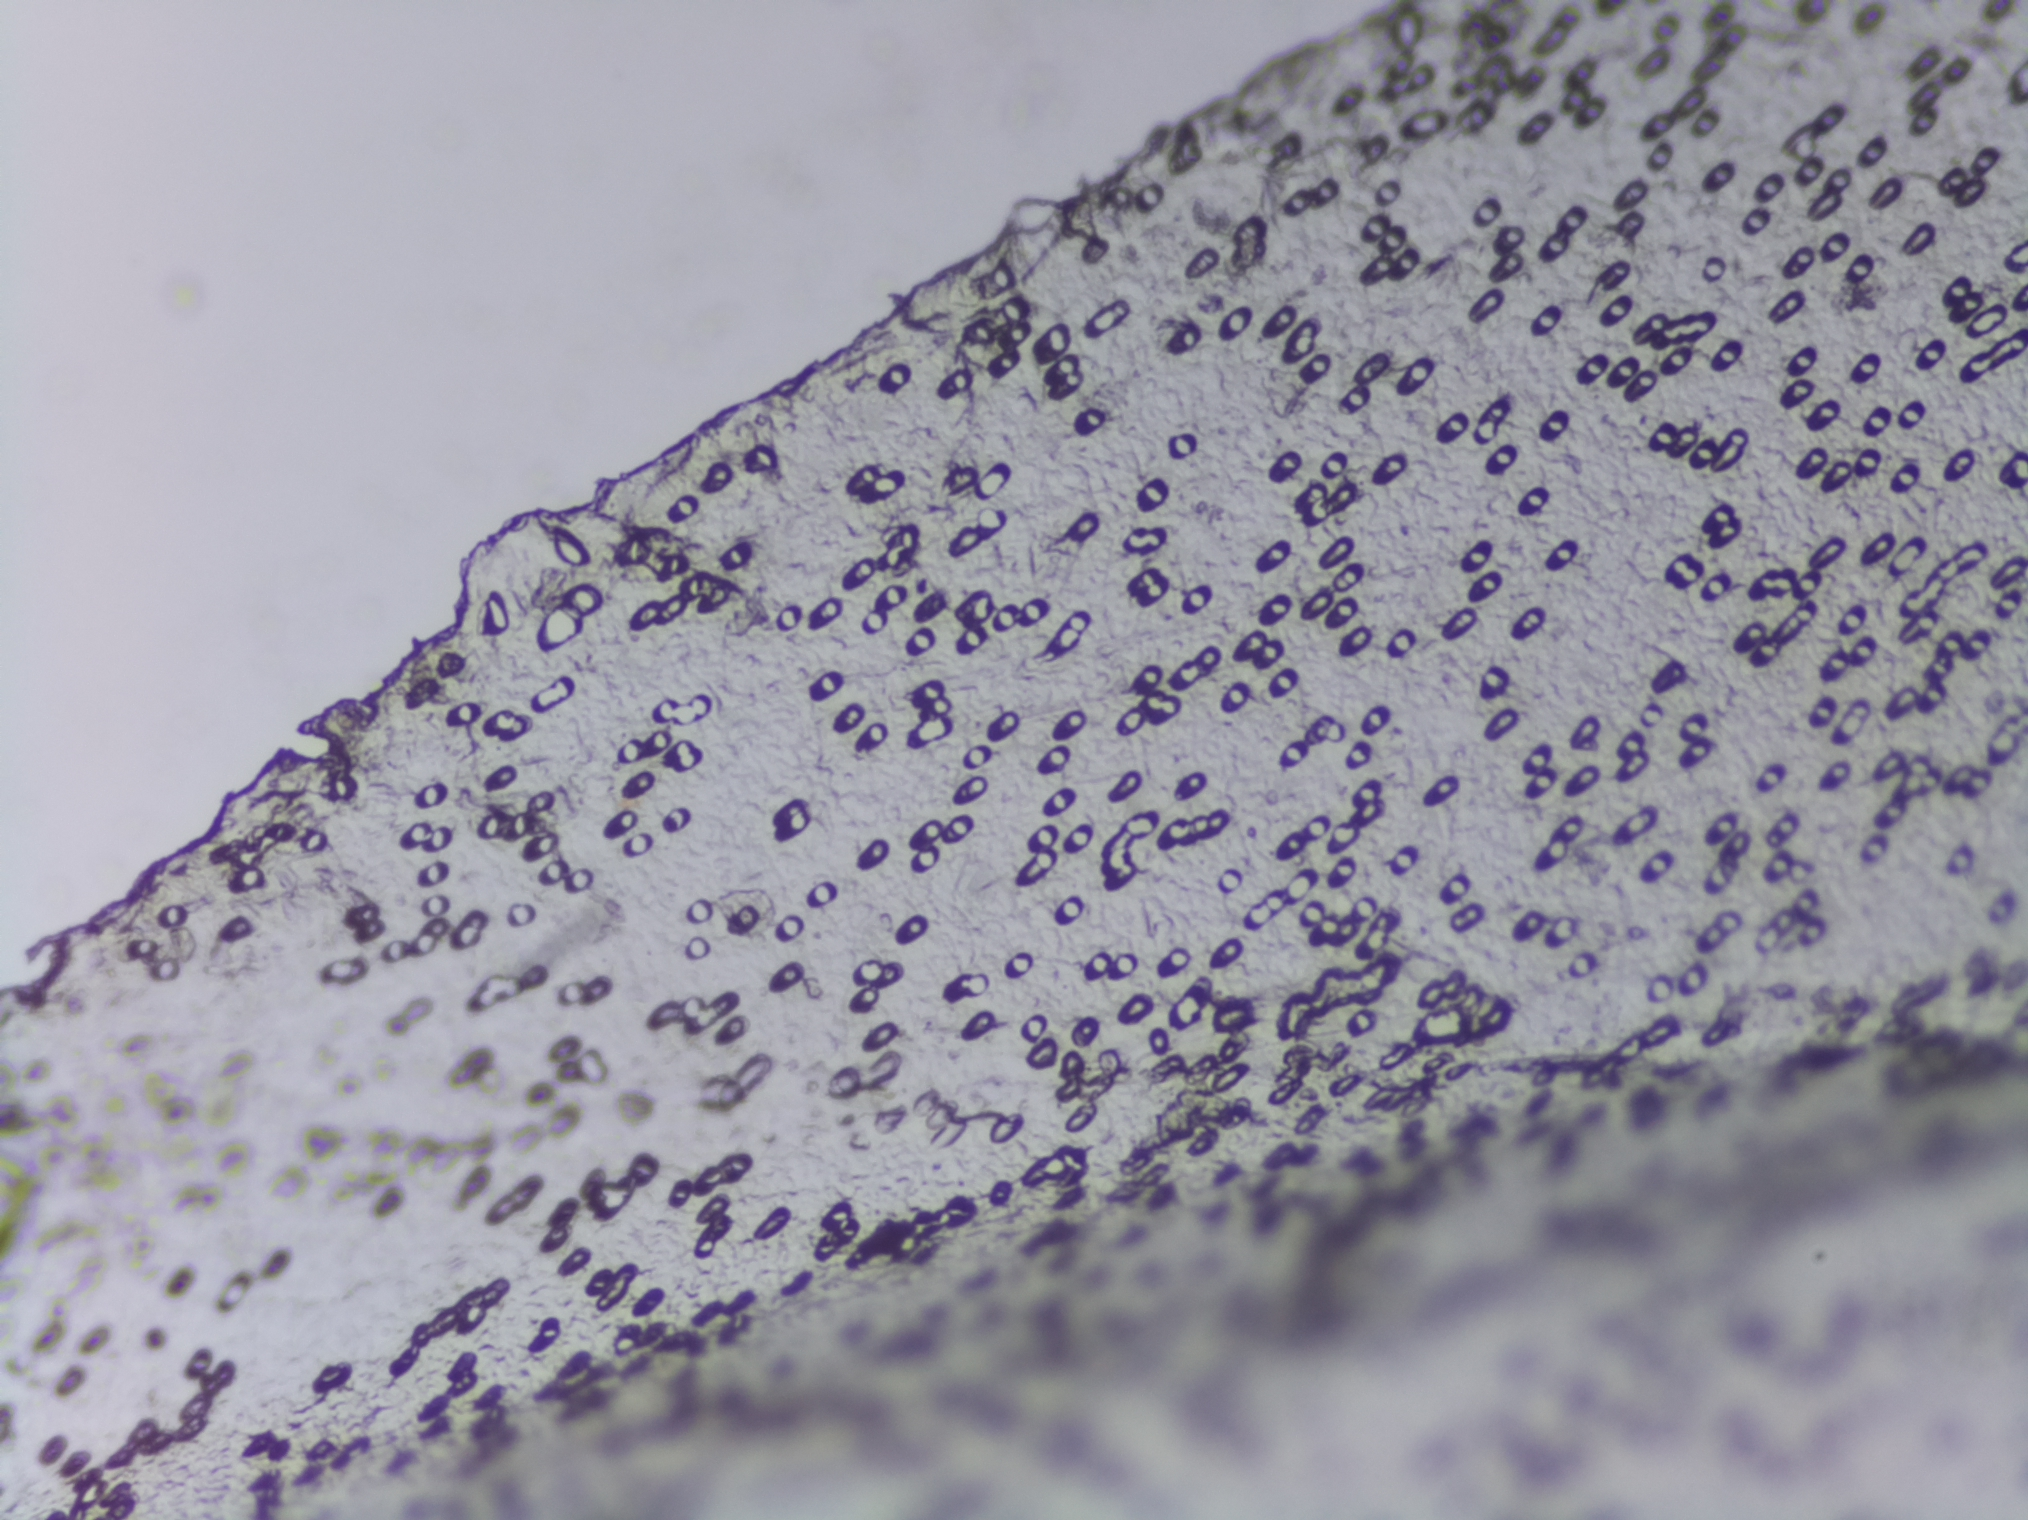
Urine filter membrane photographed through a 4× microscope objective. Field of view: about 1.5 mm wide and 1.1 mm high.
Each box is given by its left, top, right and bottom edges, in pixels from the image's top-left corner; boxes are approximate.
No area of this image was outlined as a Schistosoma egg.